Photograph from an automated digital microscope: urine filter membrane, 4× objective.
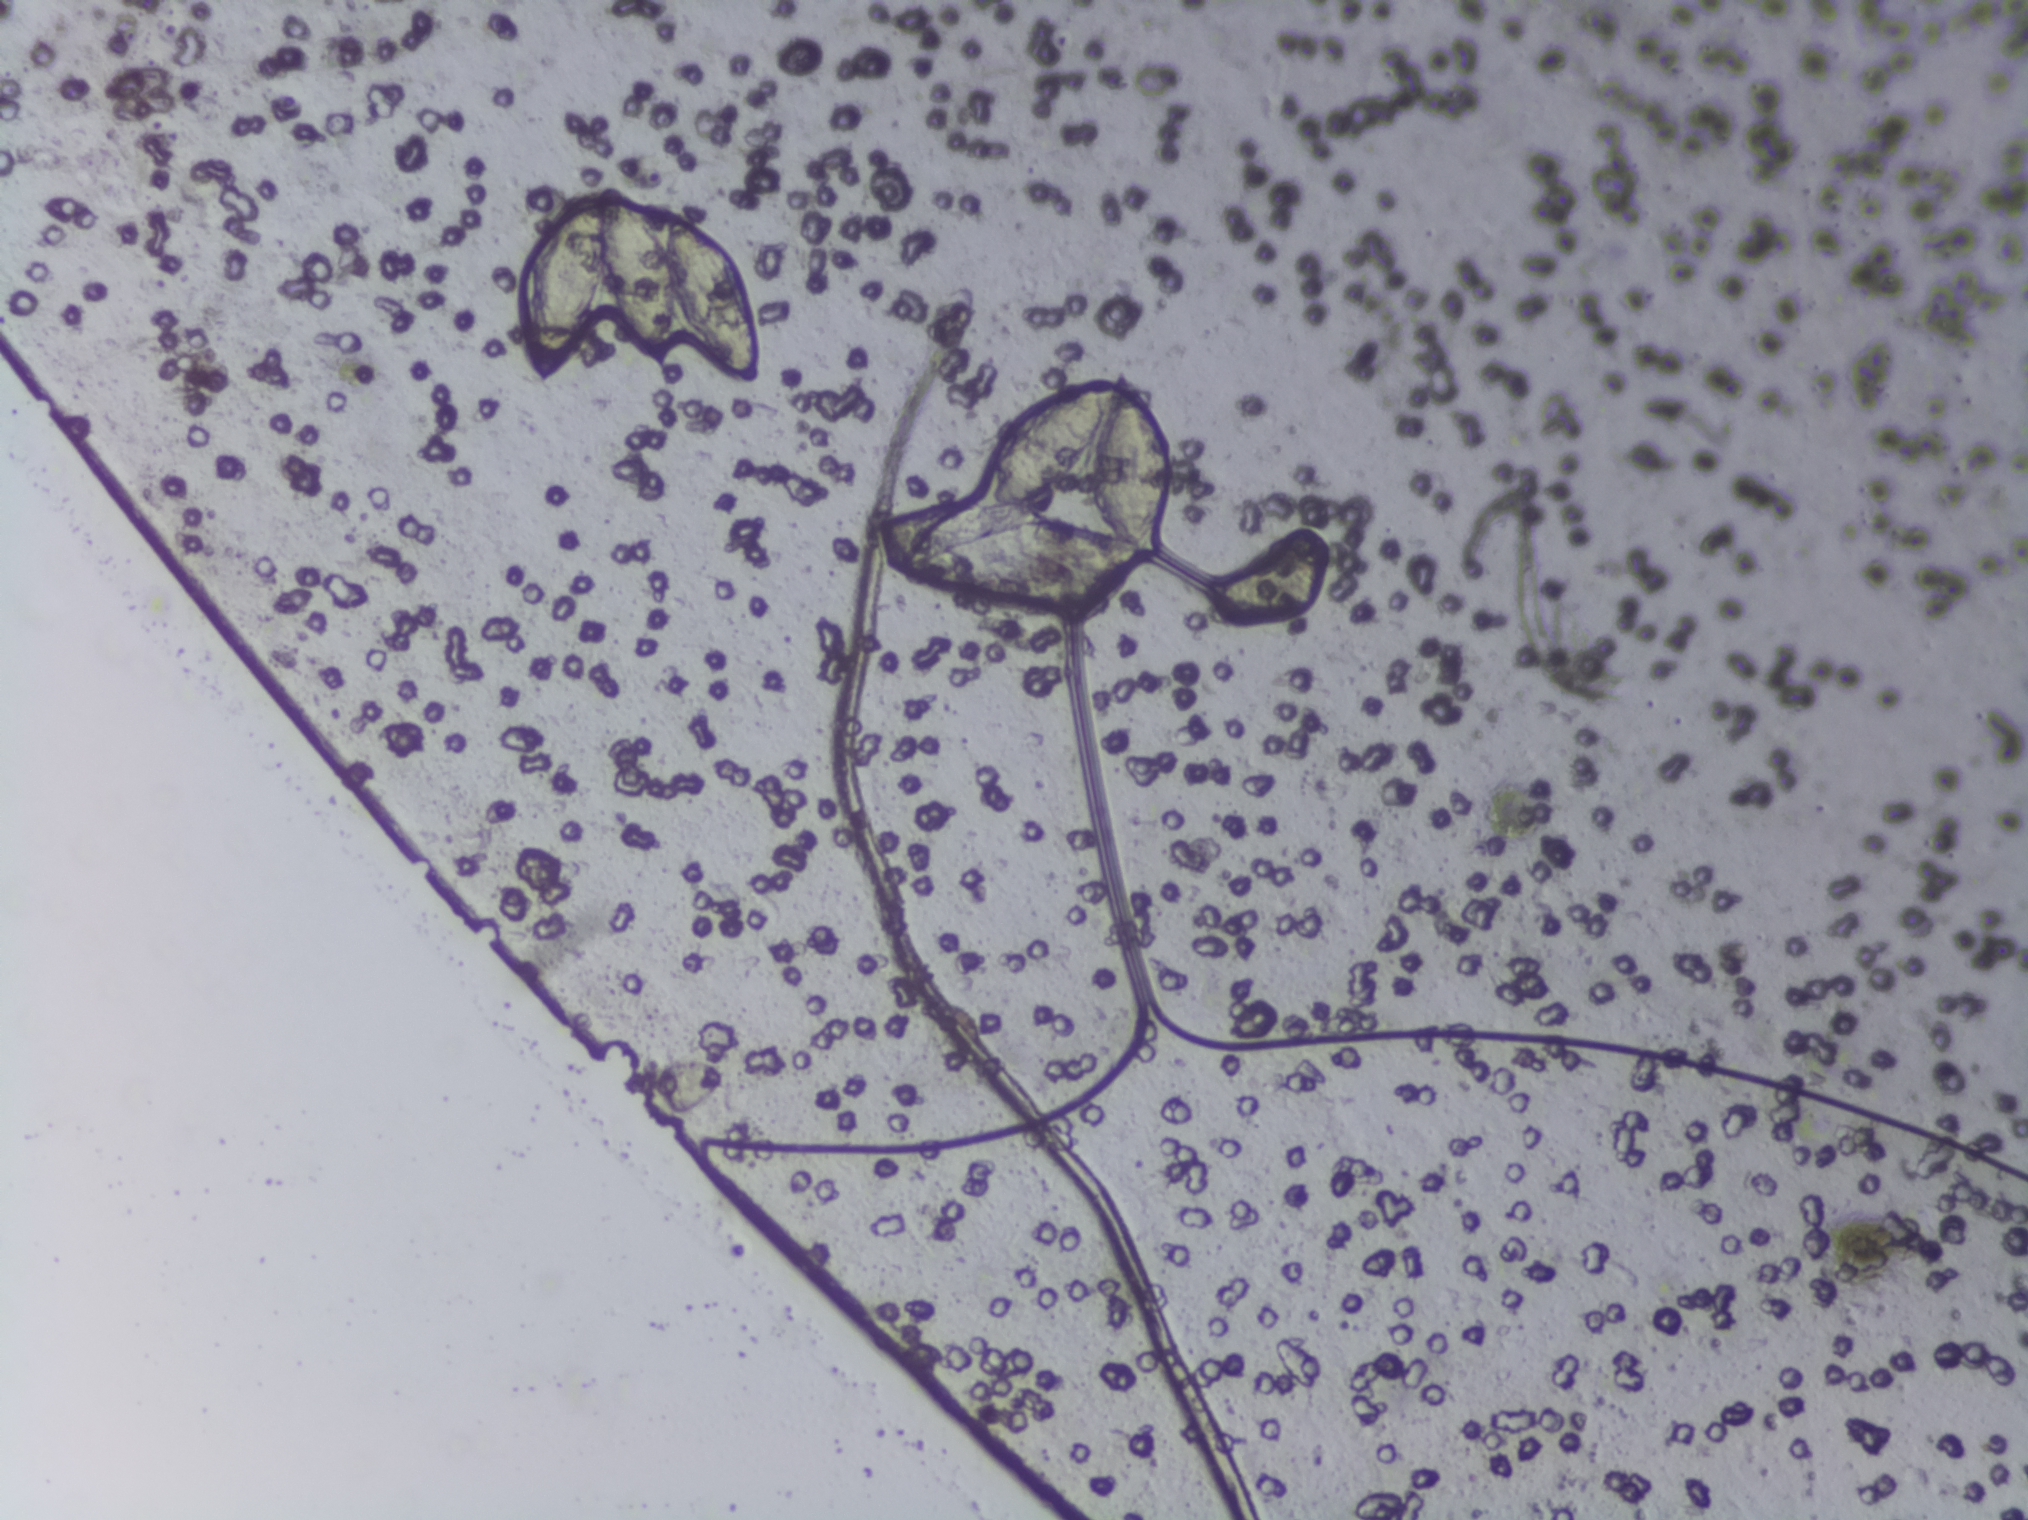
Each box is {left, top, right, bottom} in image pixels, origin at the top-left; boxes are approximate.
Areas outlined as Schistosoma eggs: {515, 181, 759, 385}; {869, 365, 1175, 617}. A single outlined area may contain several eggs.